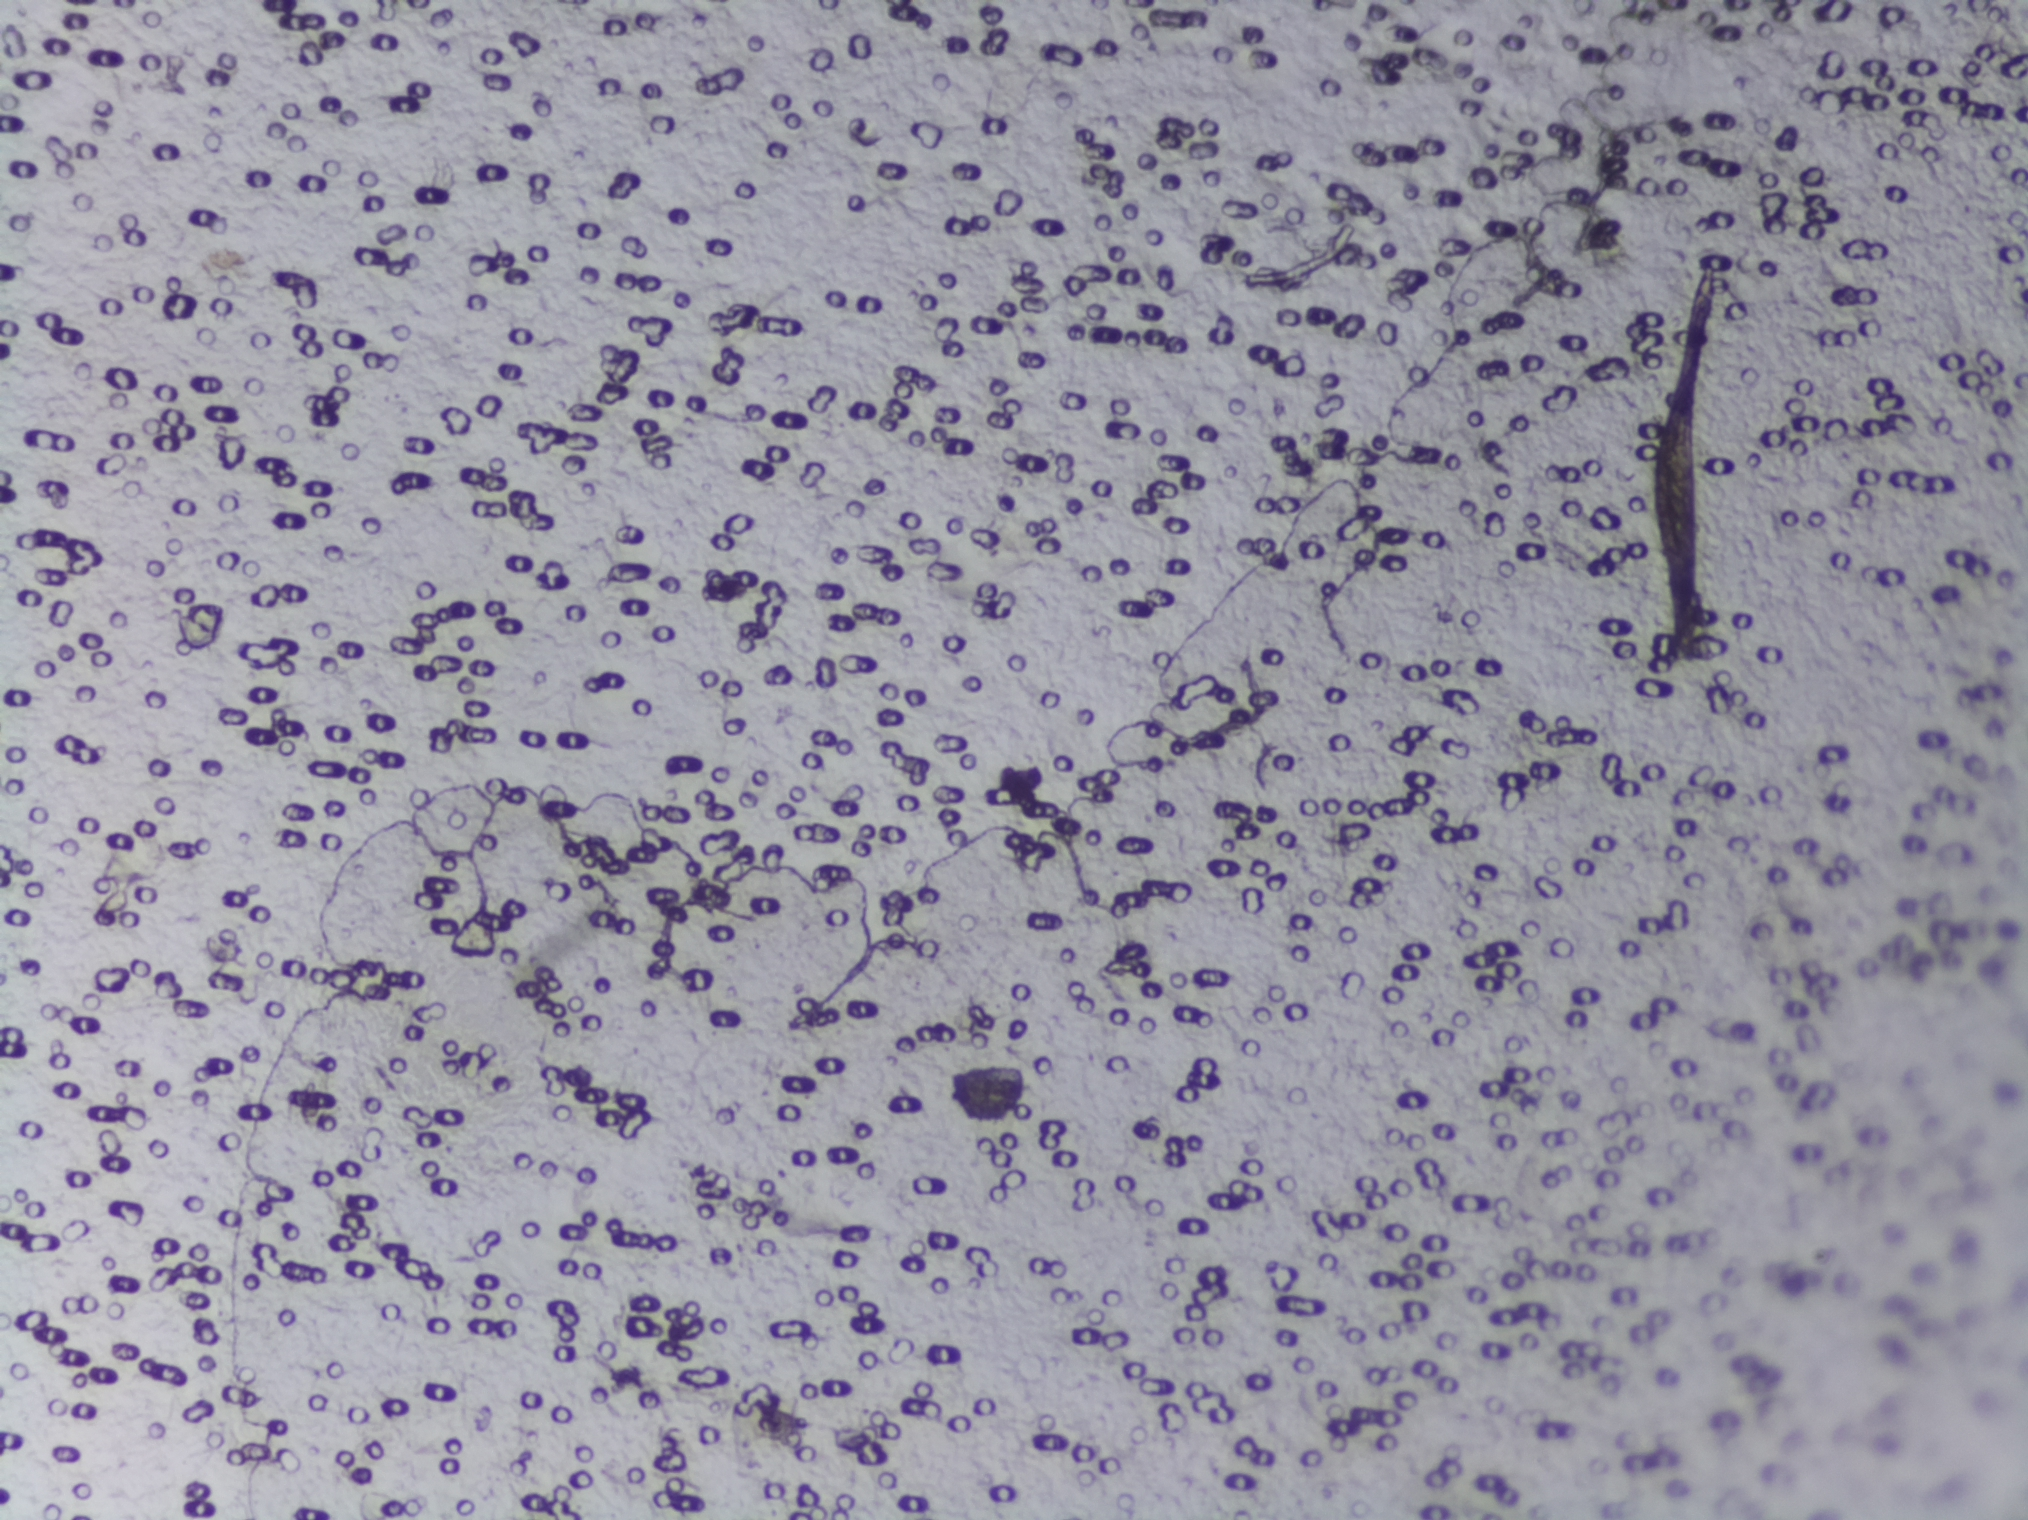
Urine filter membrane photographed through a 4× microscope objective. The image covers about 1.5 × 1.1 mm of the membrane.
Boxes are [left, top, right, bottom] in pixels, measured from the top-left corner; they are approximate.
Schistosoma eggs: none outlined.